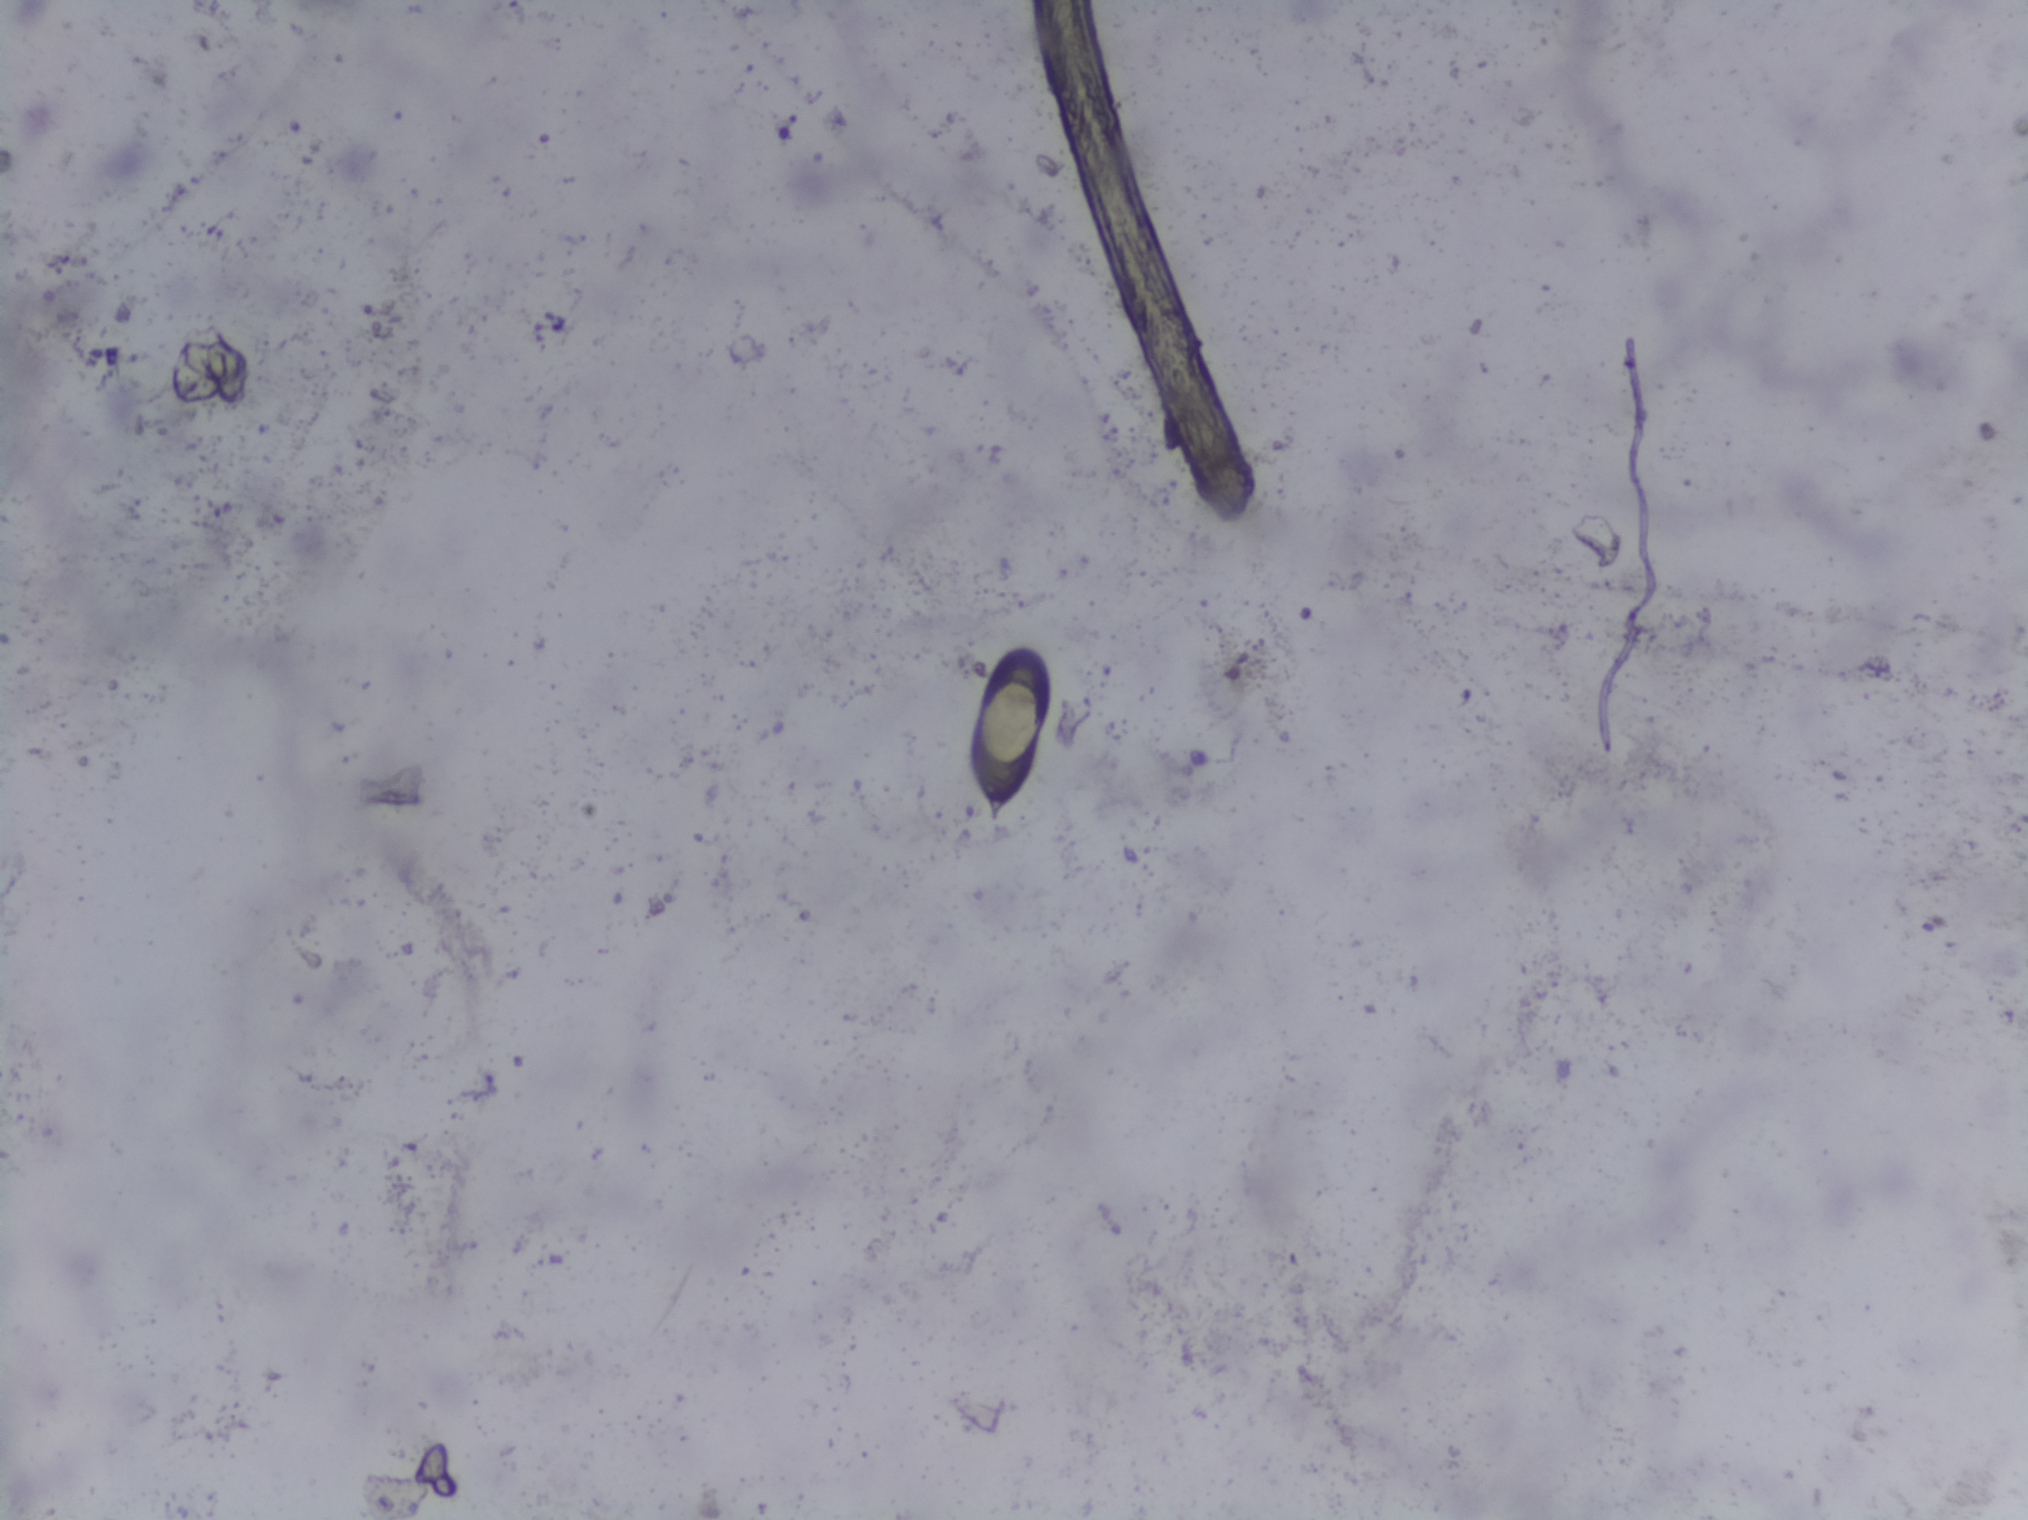
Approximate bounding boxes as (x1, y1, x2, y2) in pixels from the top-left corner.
Schistosoma eggs are outlined in the expert annotation at (971, 643, 1050, 826). Eggs that touch can end up inside the same outlined area.
One field of view of a urine filter membrane, 4× objective, 2028 × 1520 pixels.